Urine filtration membrane under a 4× objective, photographed by an automated digital microscope.
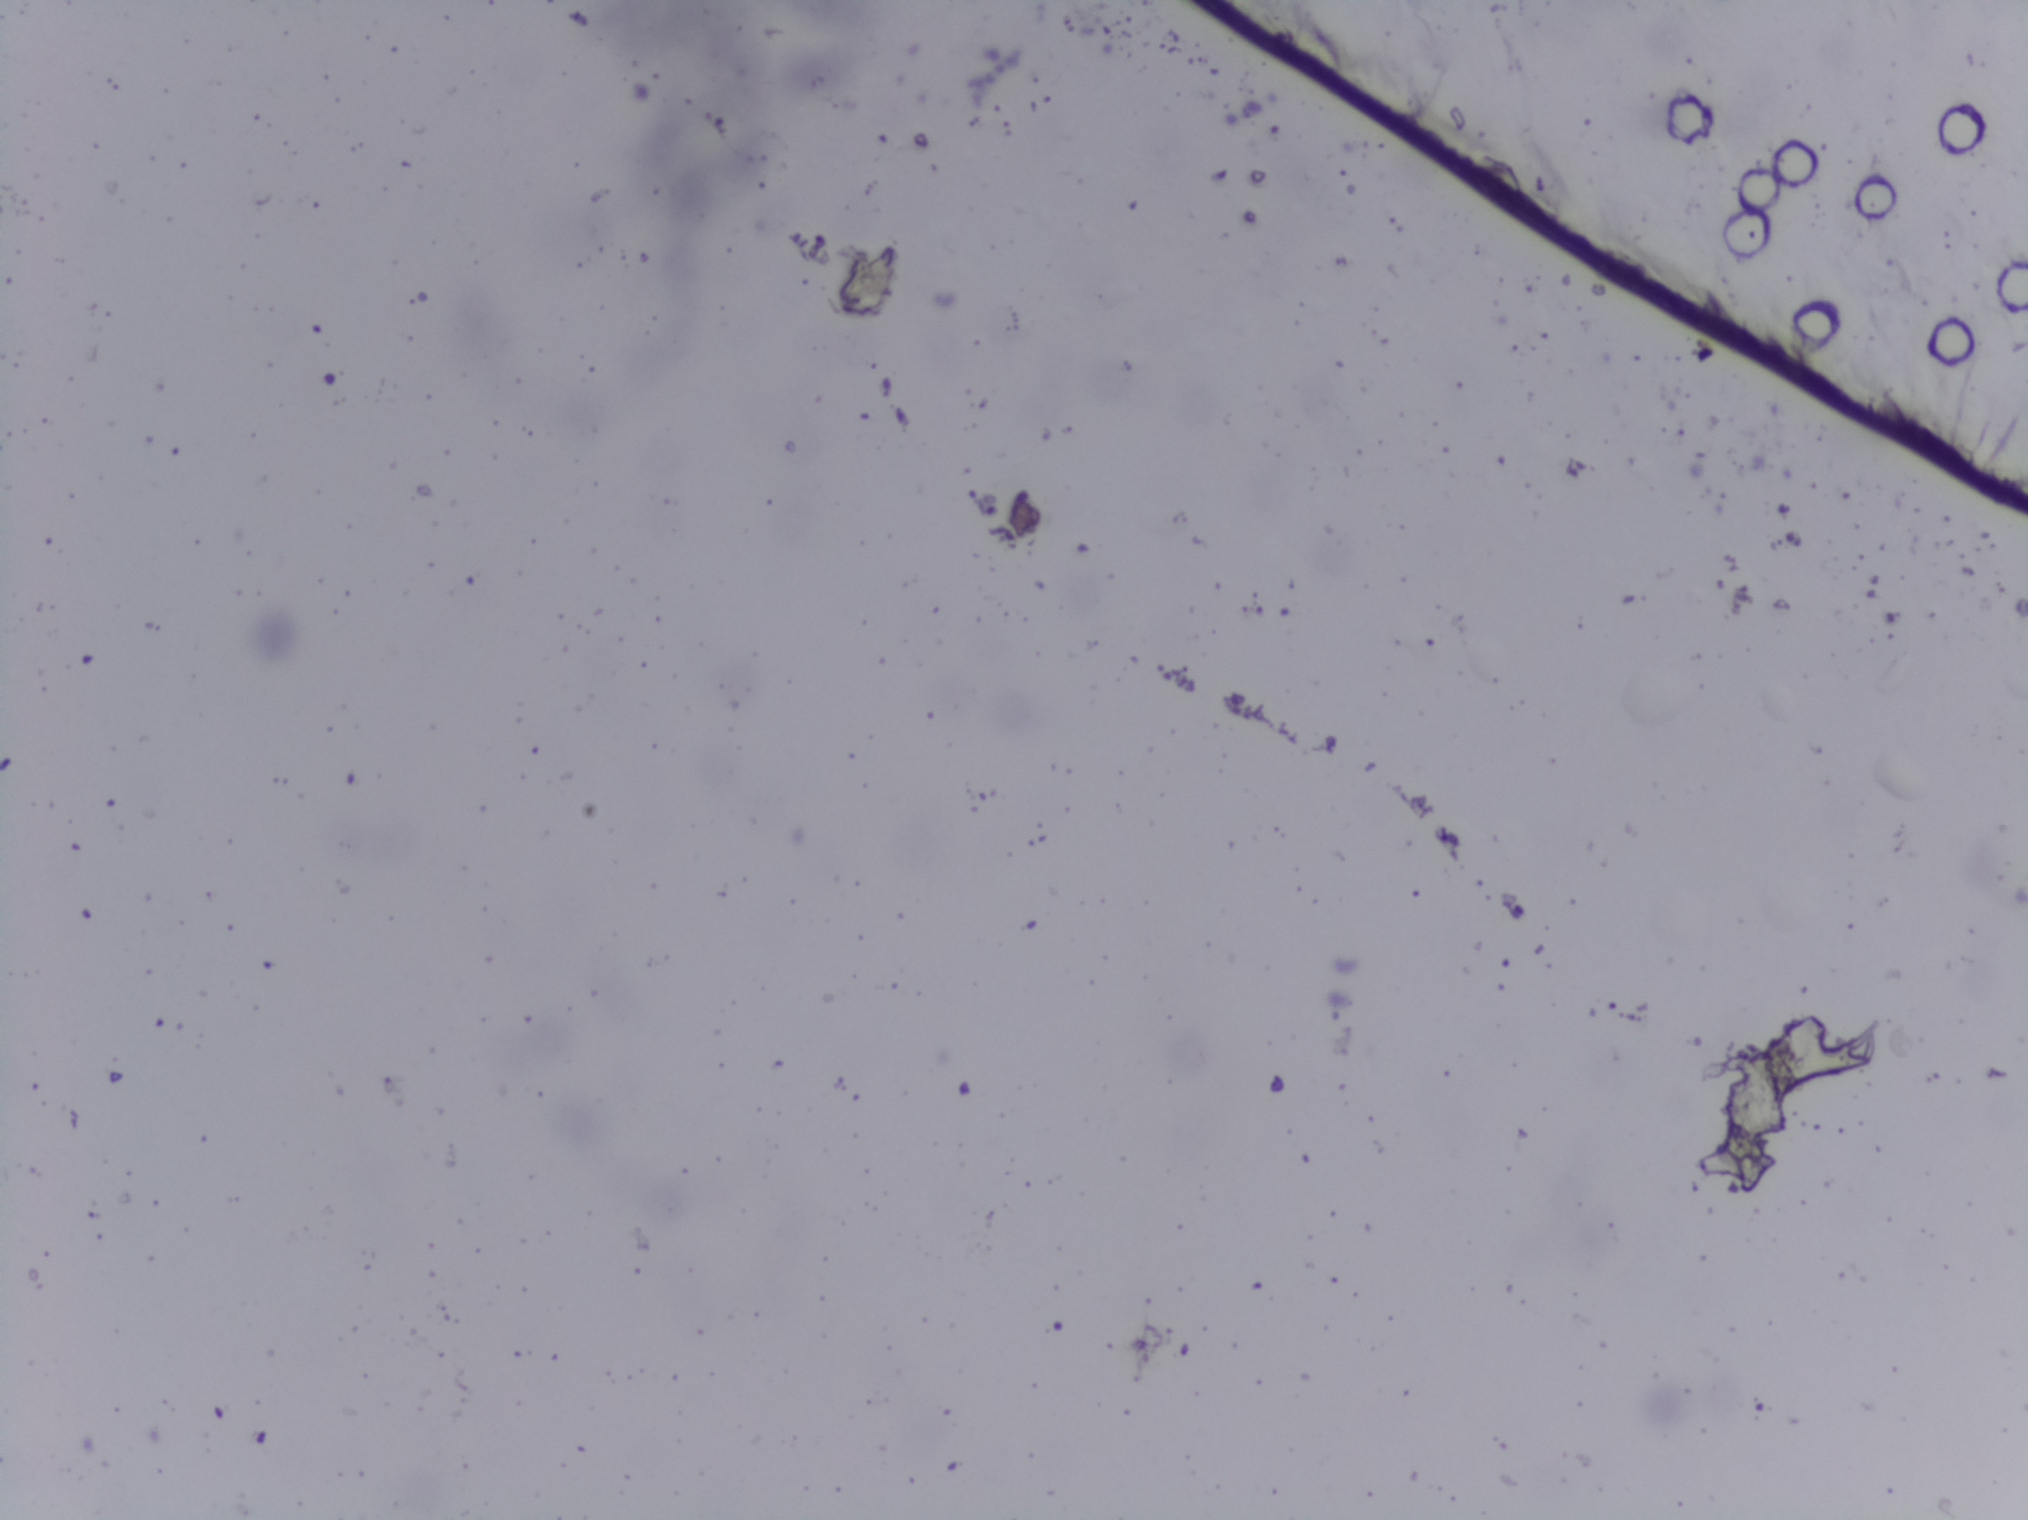
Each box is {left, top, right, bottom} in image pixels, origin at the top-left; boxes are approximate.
Schistosoma eggs: none outlined.